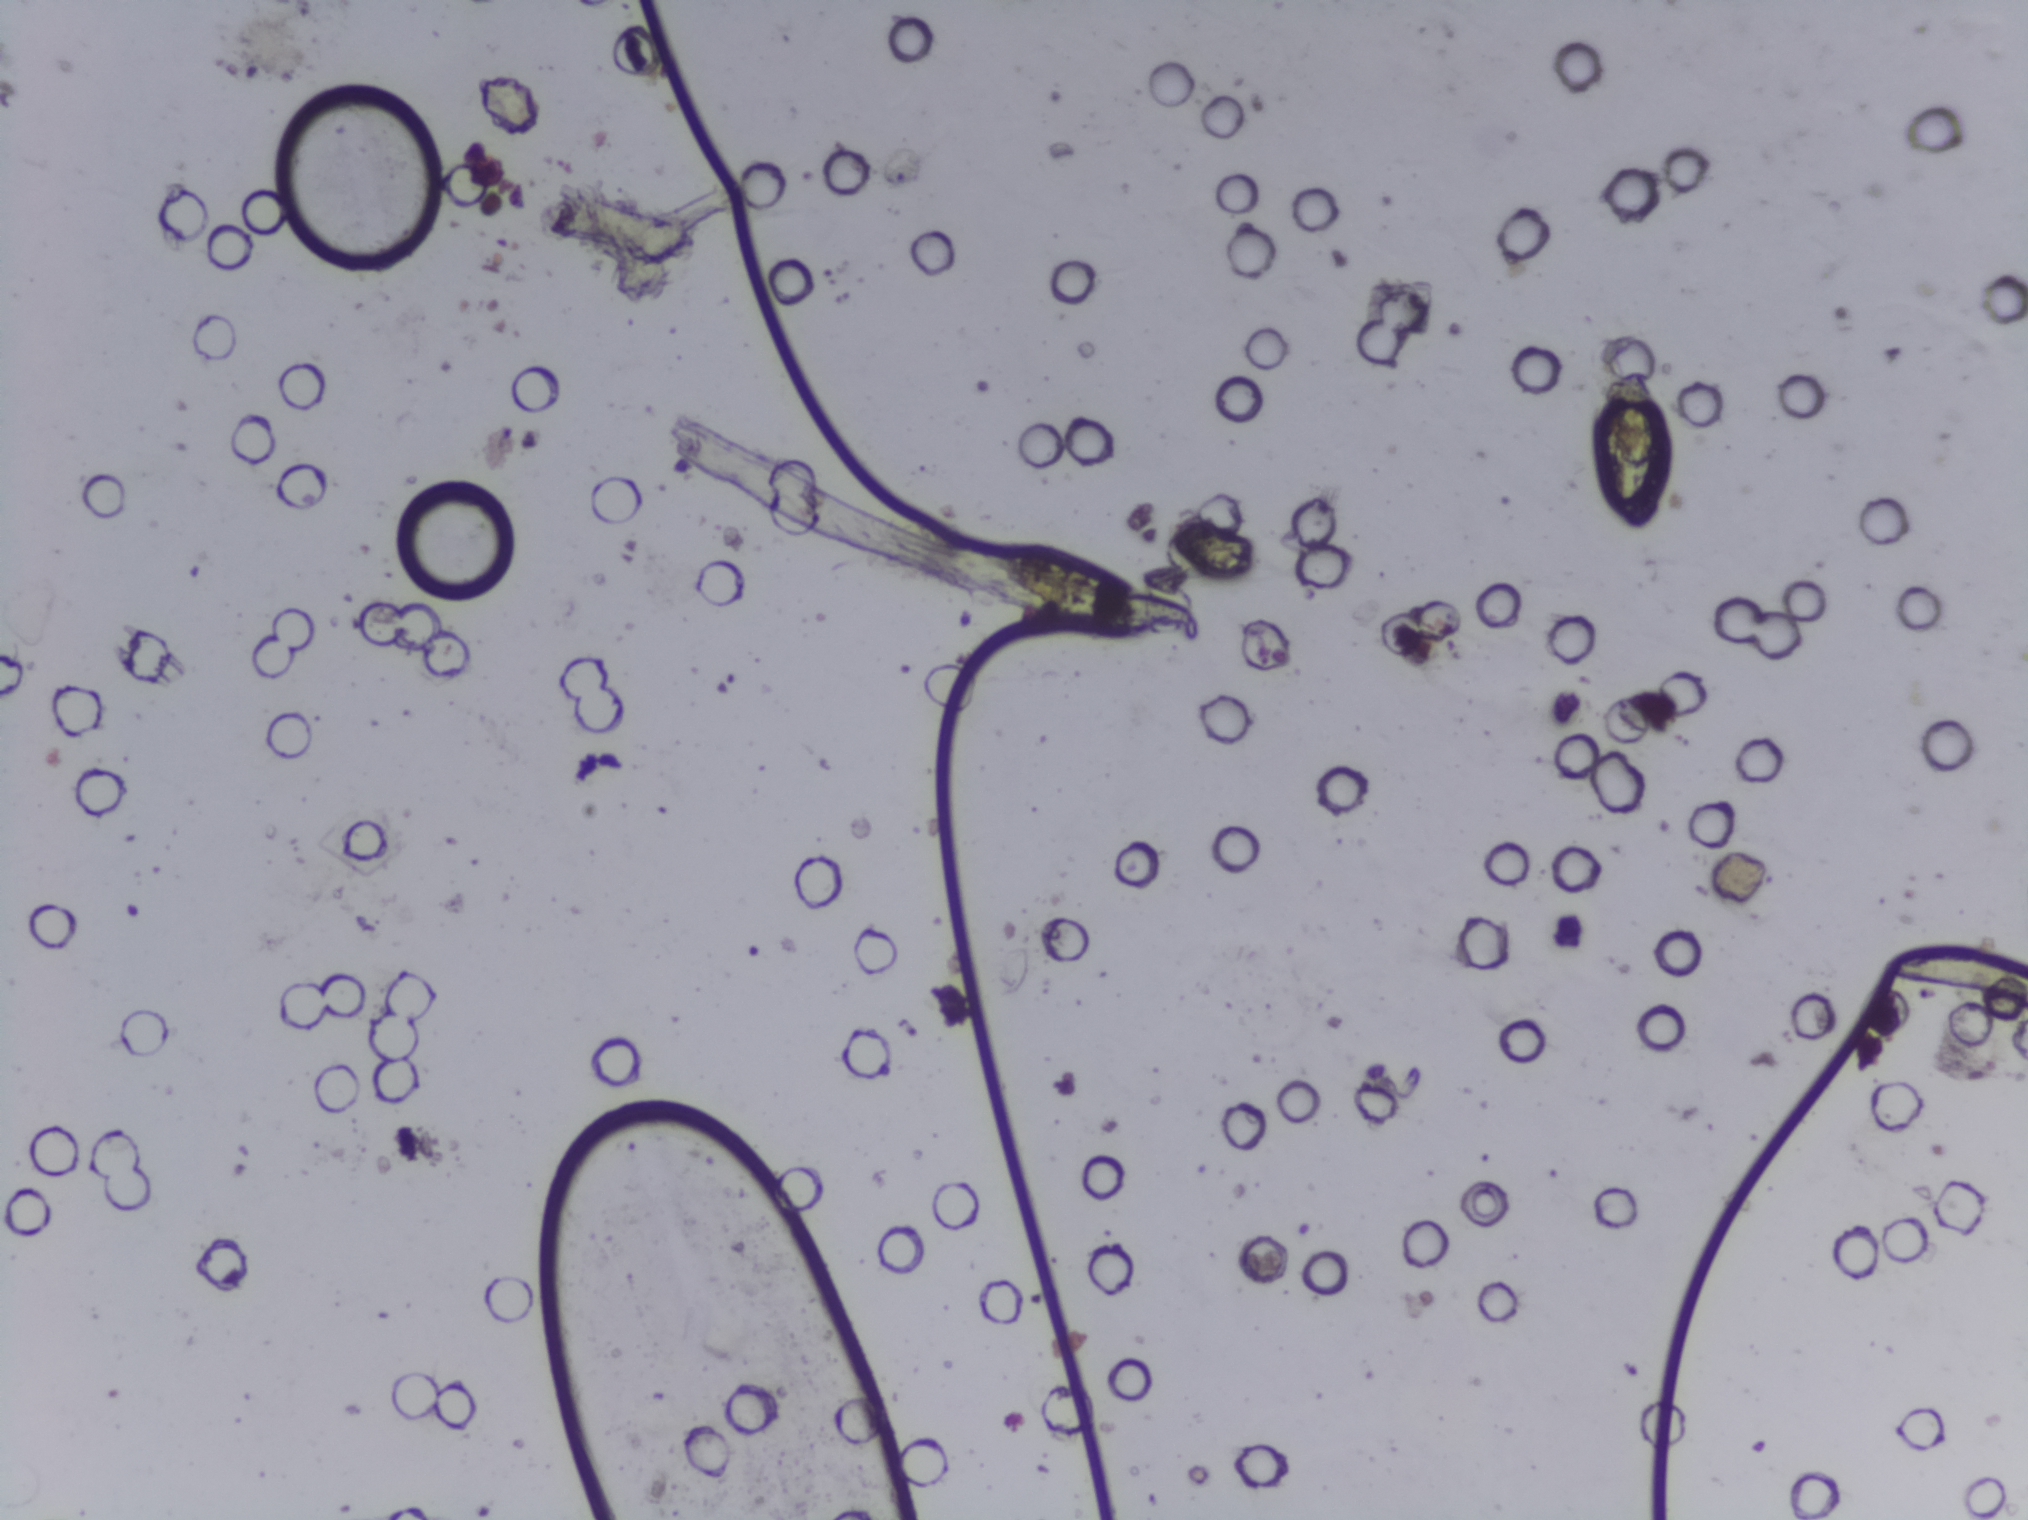
Photograph from an automated digital microscope: urine filter membrane, 4× objective. The image covers about 1.5 × 1.1 mm of the membrane.
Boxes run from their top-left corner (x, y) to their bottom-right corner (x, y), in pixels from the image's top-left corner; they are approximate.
One area of this image is outlined as Schistosoma eggs: (1596, 371) to (1668, 521). Eggs that touch can end up inside the same outlined area.